Photograph from an automated digital microscope: urine filter membrane, 4× objective.
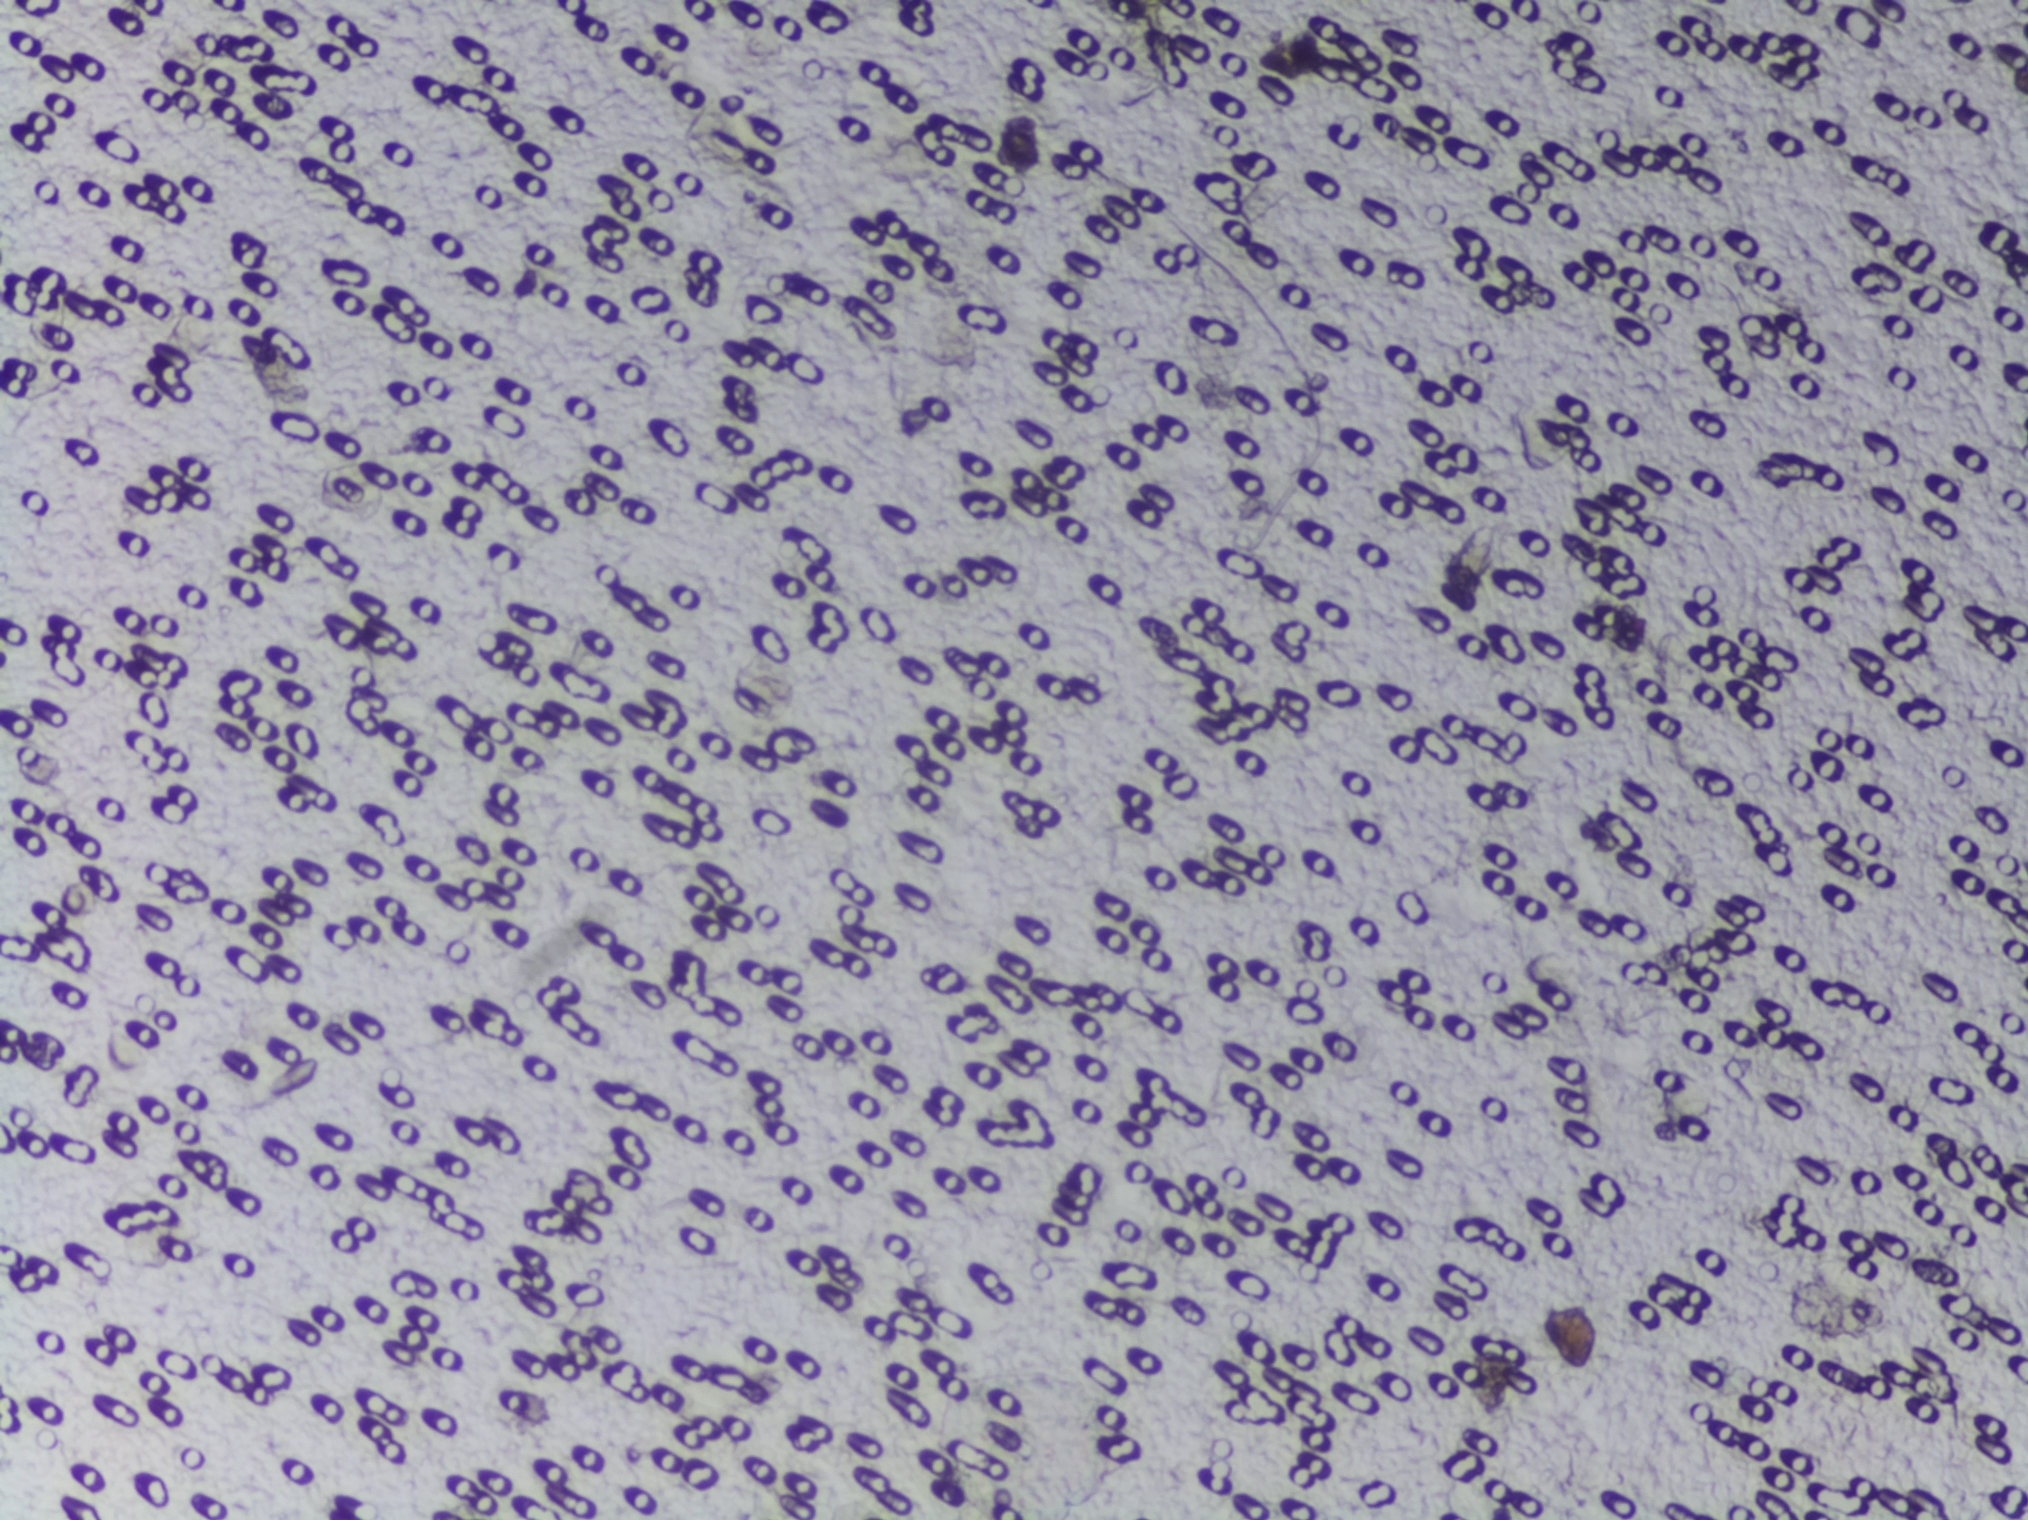
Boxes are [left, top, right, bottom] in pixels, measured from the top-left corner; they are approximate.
Schistosoma eggs: none outlined.